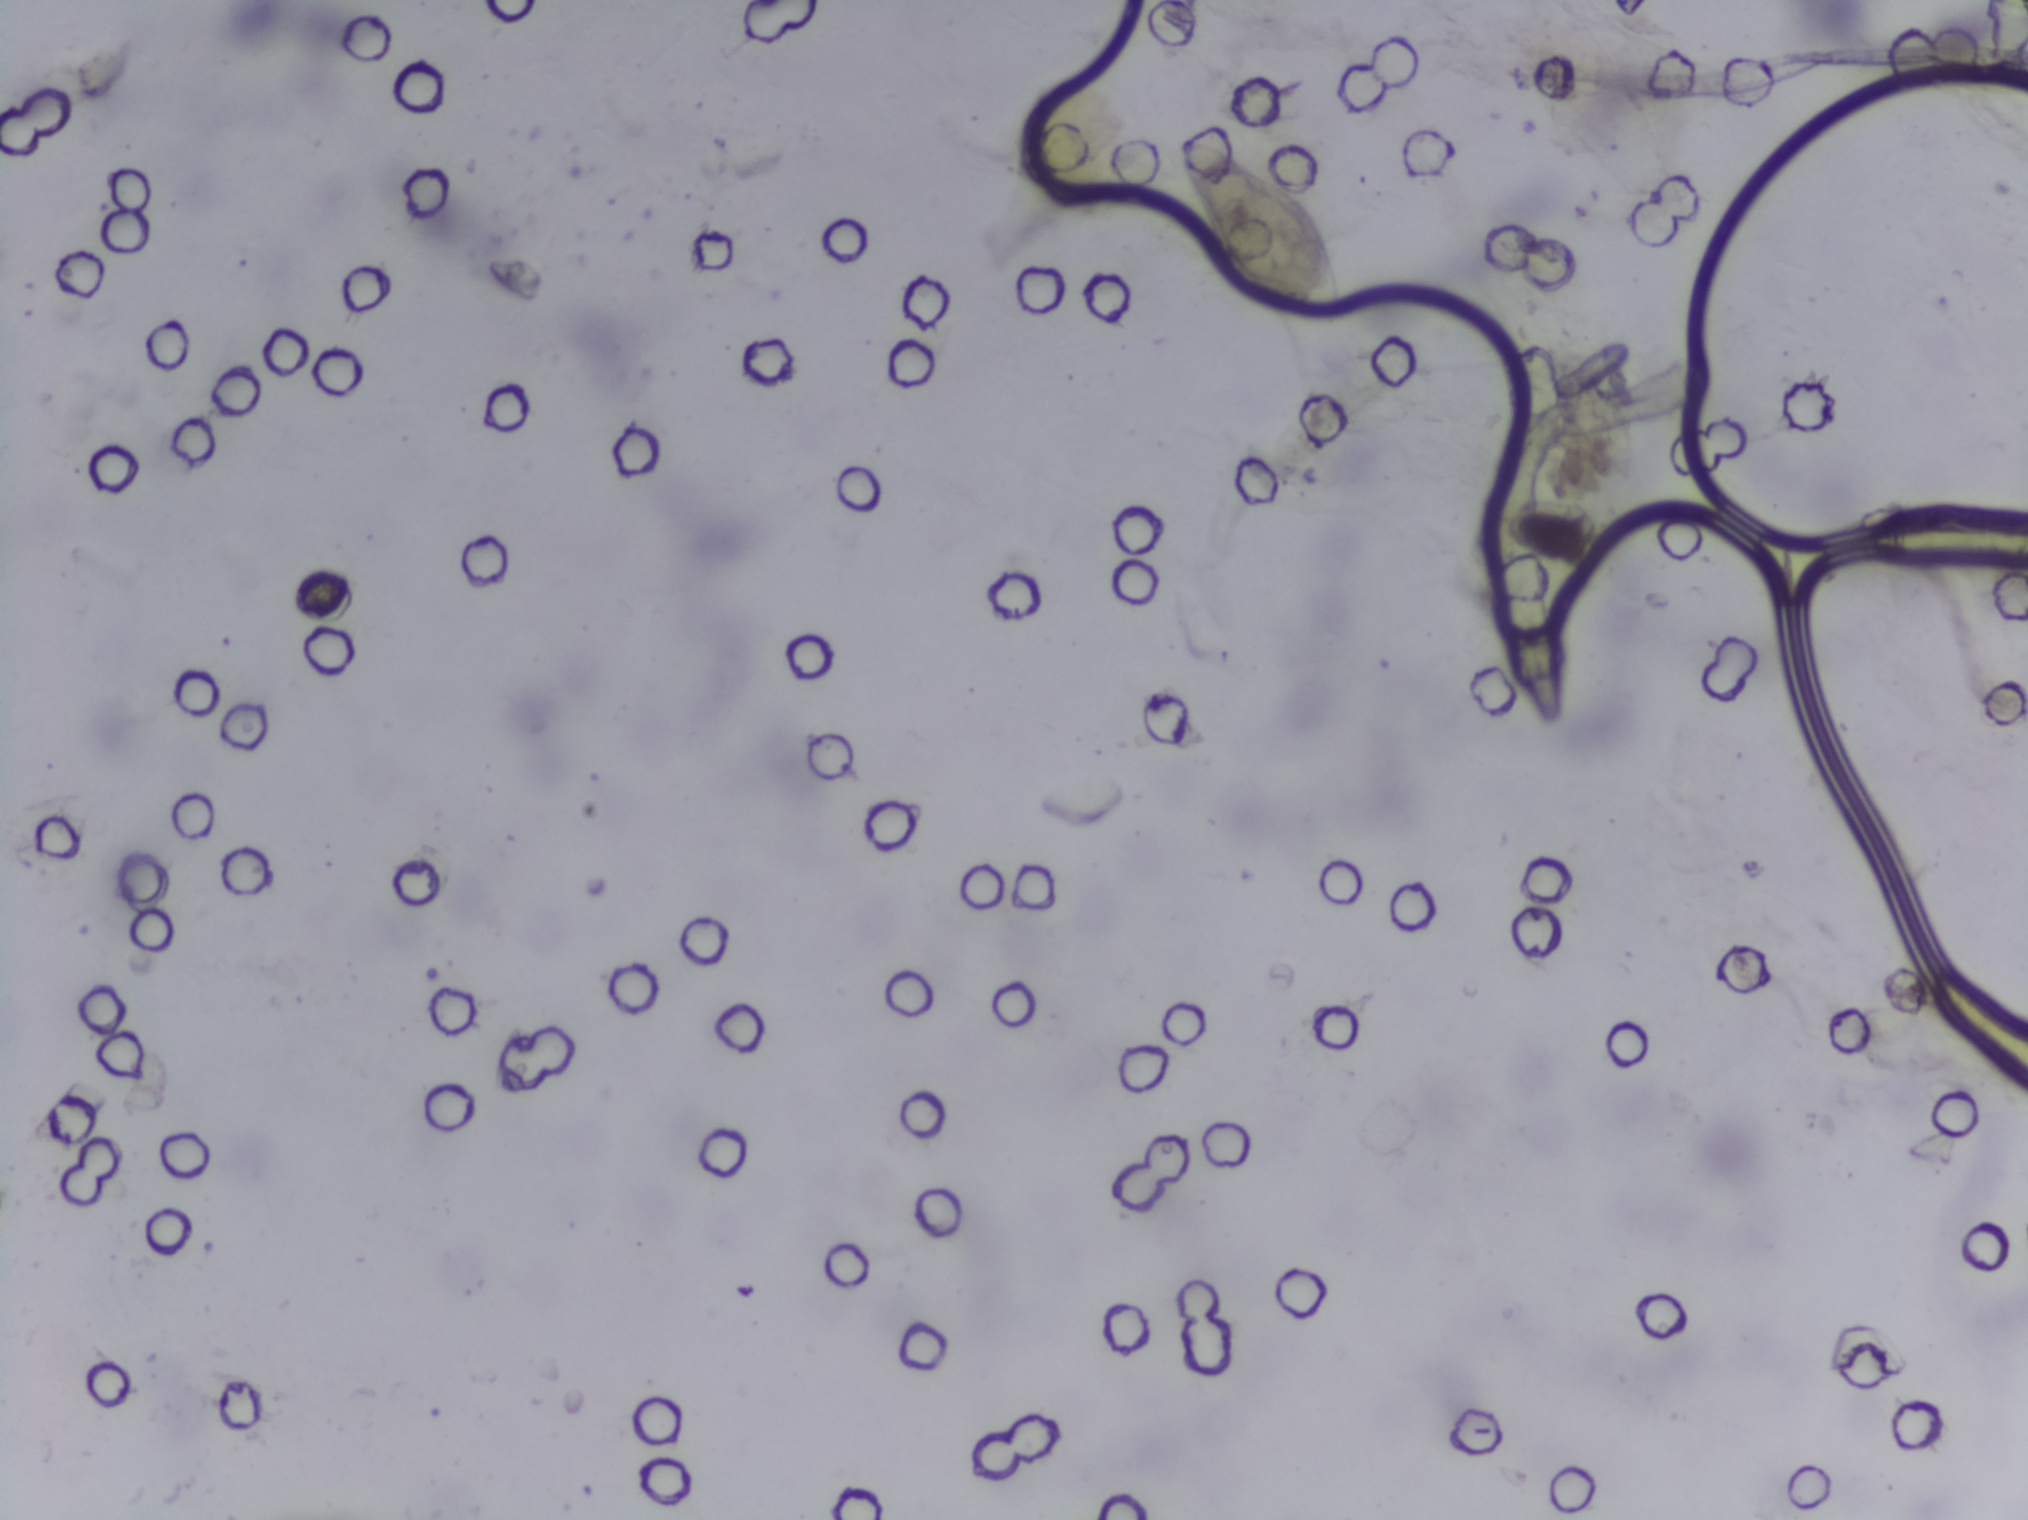
Urine filtration membrane under a 4× objective, photographed by an automated digital microscope. The field of view is about 1.5 mm × 1.1 mm.
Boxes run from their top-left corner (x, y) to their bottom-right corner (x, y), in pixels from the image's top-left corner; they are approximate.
Findings: one area outlined as Schistosoma eggs. Location: (1175, 140) to (1343, 317). An outlined area can hold more than one egg. Any one outlined egg may, rarely, be S. mansoni rather than S. haematobium.